Urine filtration membrane under a 4× objective, photographed by an automated digital microscope.
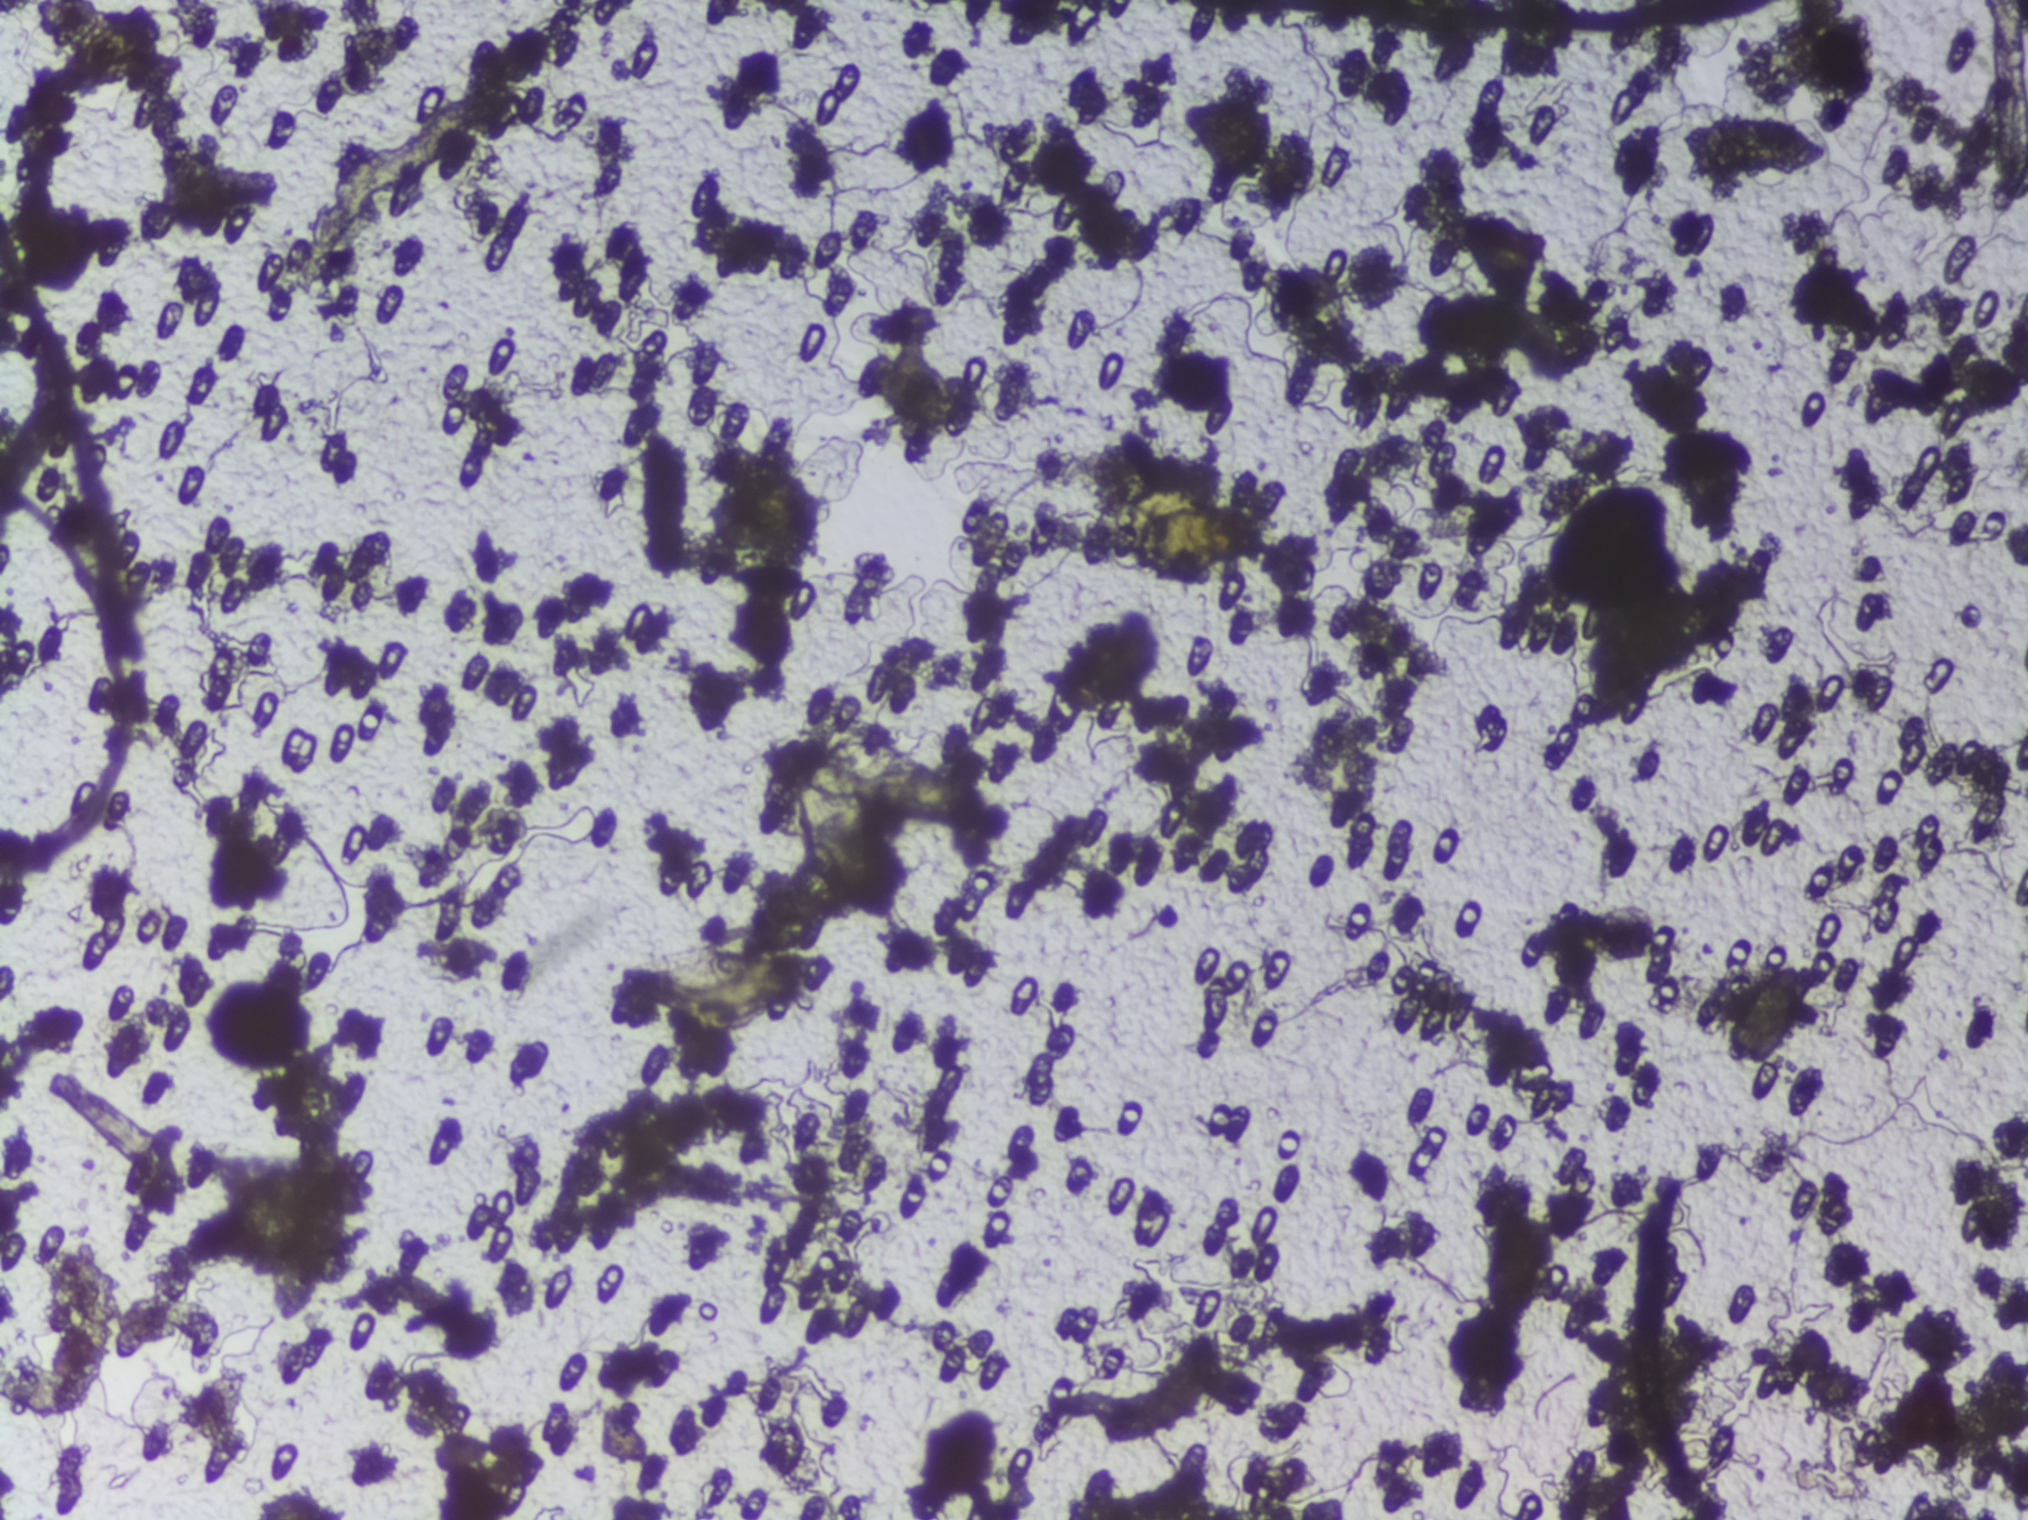
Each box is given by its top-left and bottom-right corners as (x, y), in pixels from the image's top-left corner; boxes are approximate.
Findings: one area outlined as Schistosoma eggs. Location: top-left (1726, 965), bottom-right (1799, 1062). Marked pixels, not the box around them: about 0.1% of the image. An outlined area can hold more than one egg. Any one outlined egg may, rarely, be S. mansoni rather than S. haematobium.